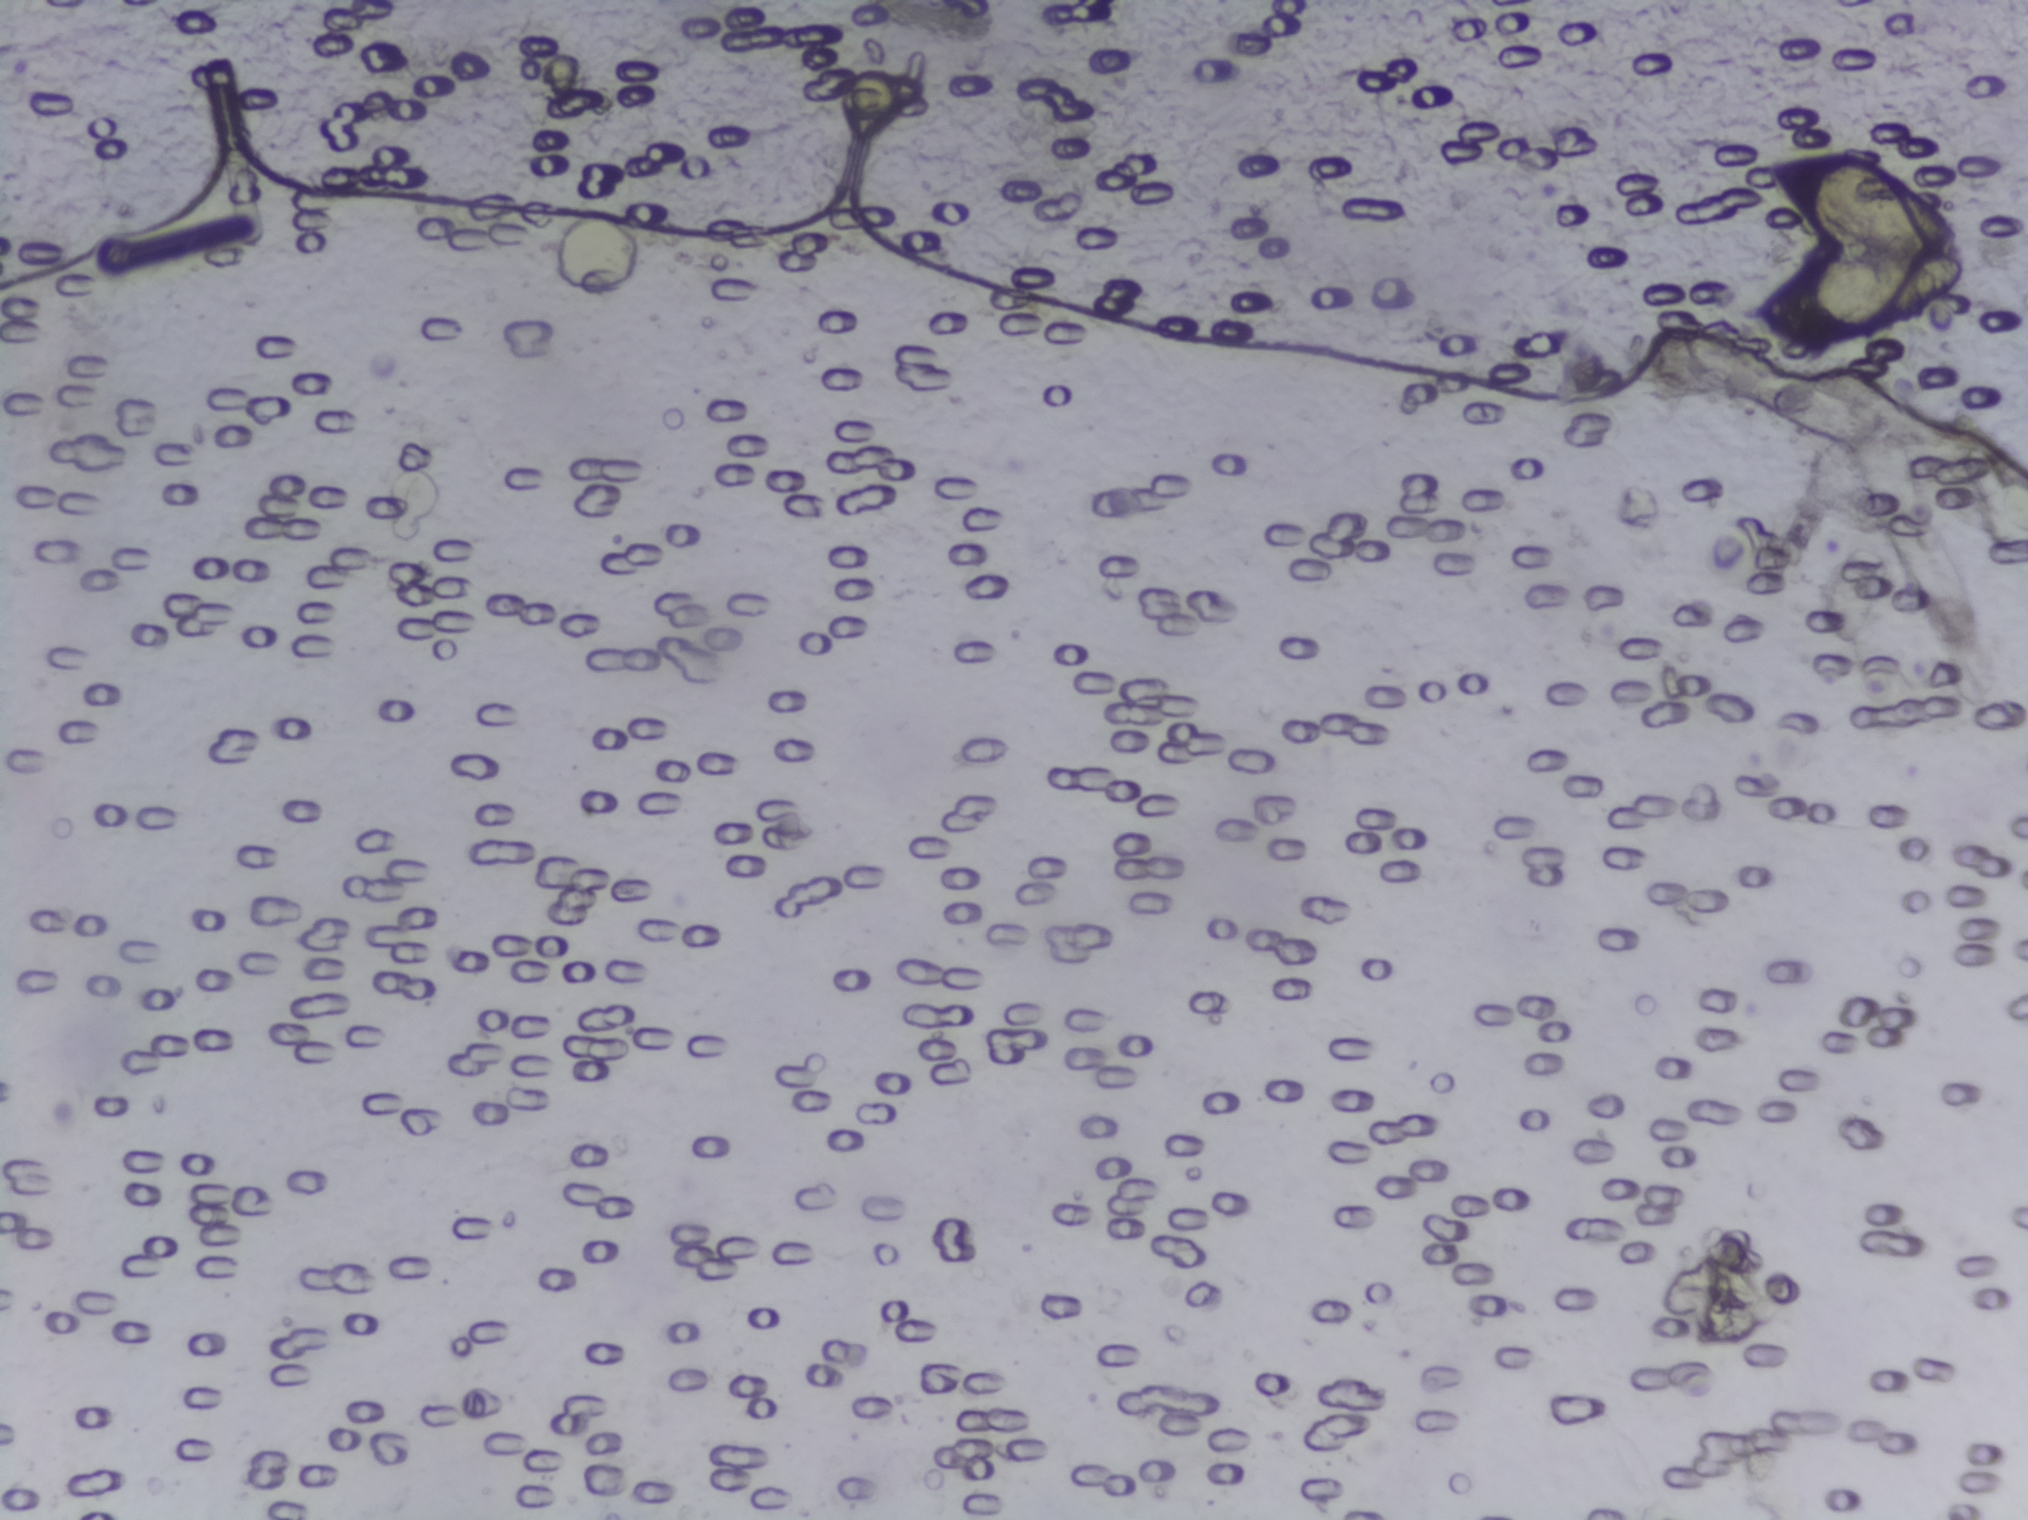
Photograph from an automated digital microscope: urine filter membrane, 4× objective.
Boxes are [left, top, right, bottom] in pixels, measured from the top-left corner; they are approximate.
One area of this image is outlined as Schistosoma eggs: [1737, 144, 1967, 358]. Eggs that touch can end up inside the same outlined area.